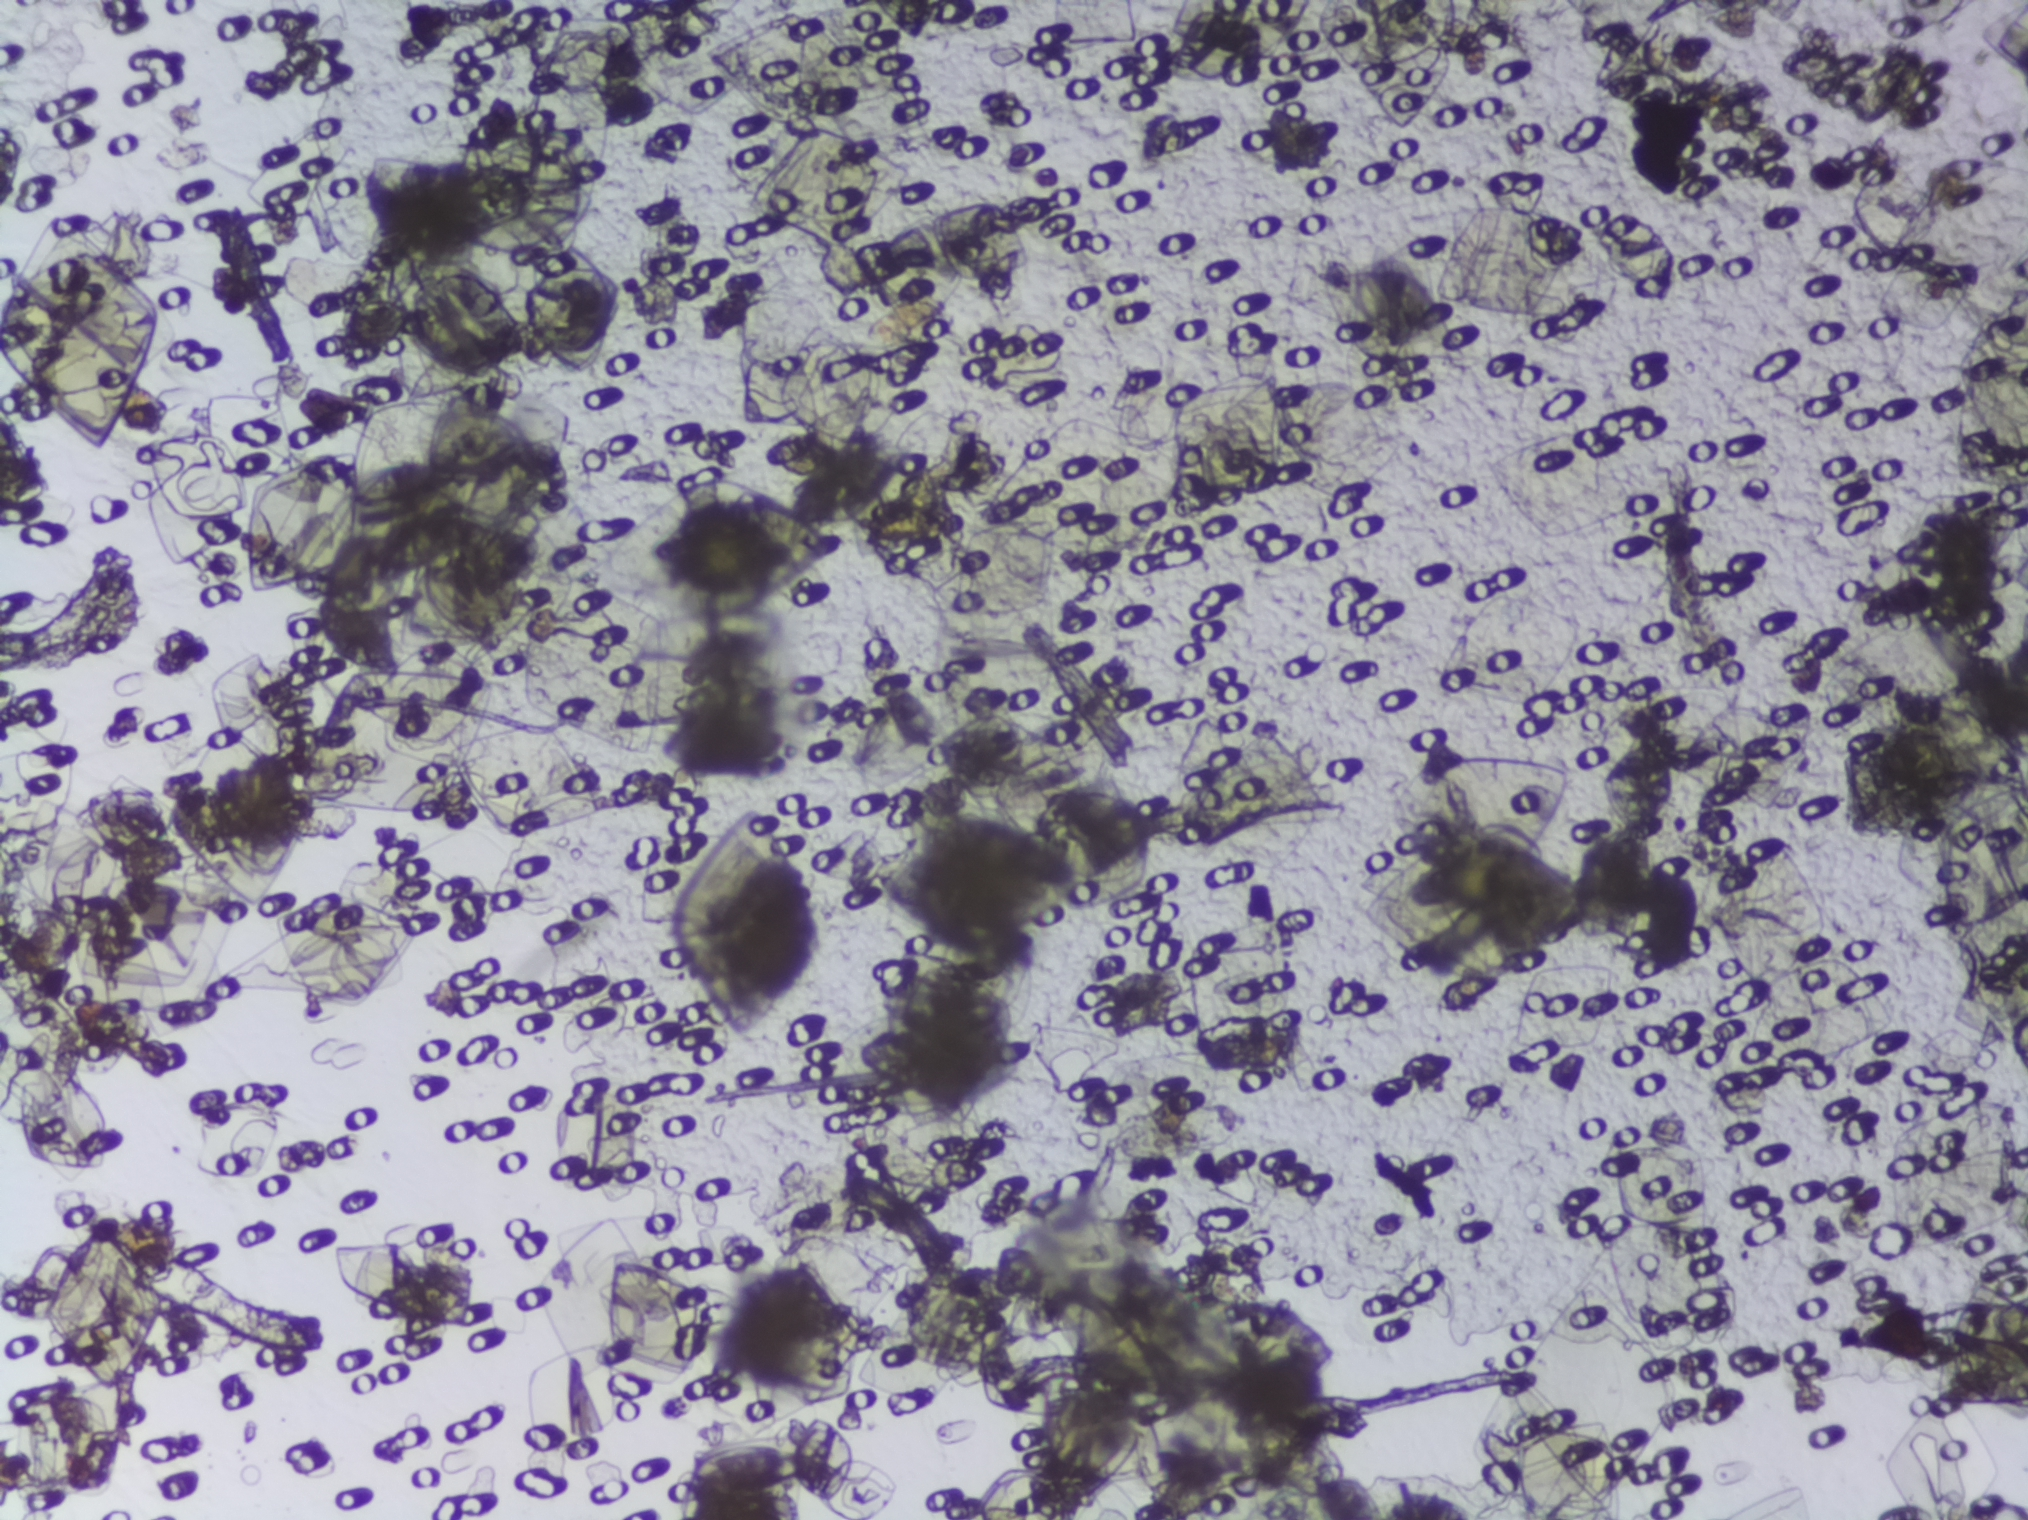
Microscope photograph (4× objective) of a membrane that a urine sample was filtered through.
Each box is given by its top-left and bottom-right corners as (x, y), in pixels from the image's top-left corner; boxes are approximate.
Schistosoma eggs: none outlined.